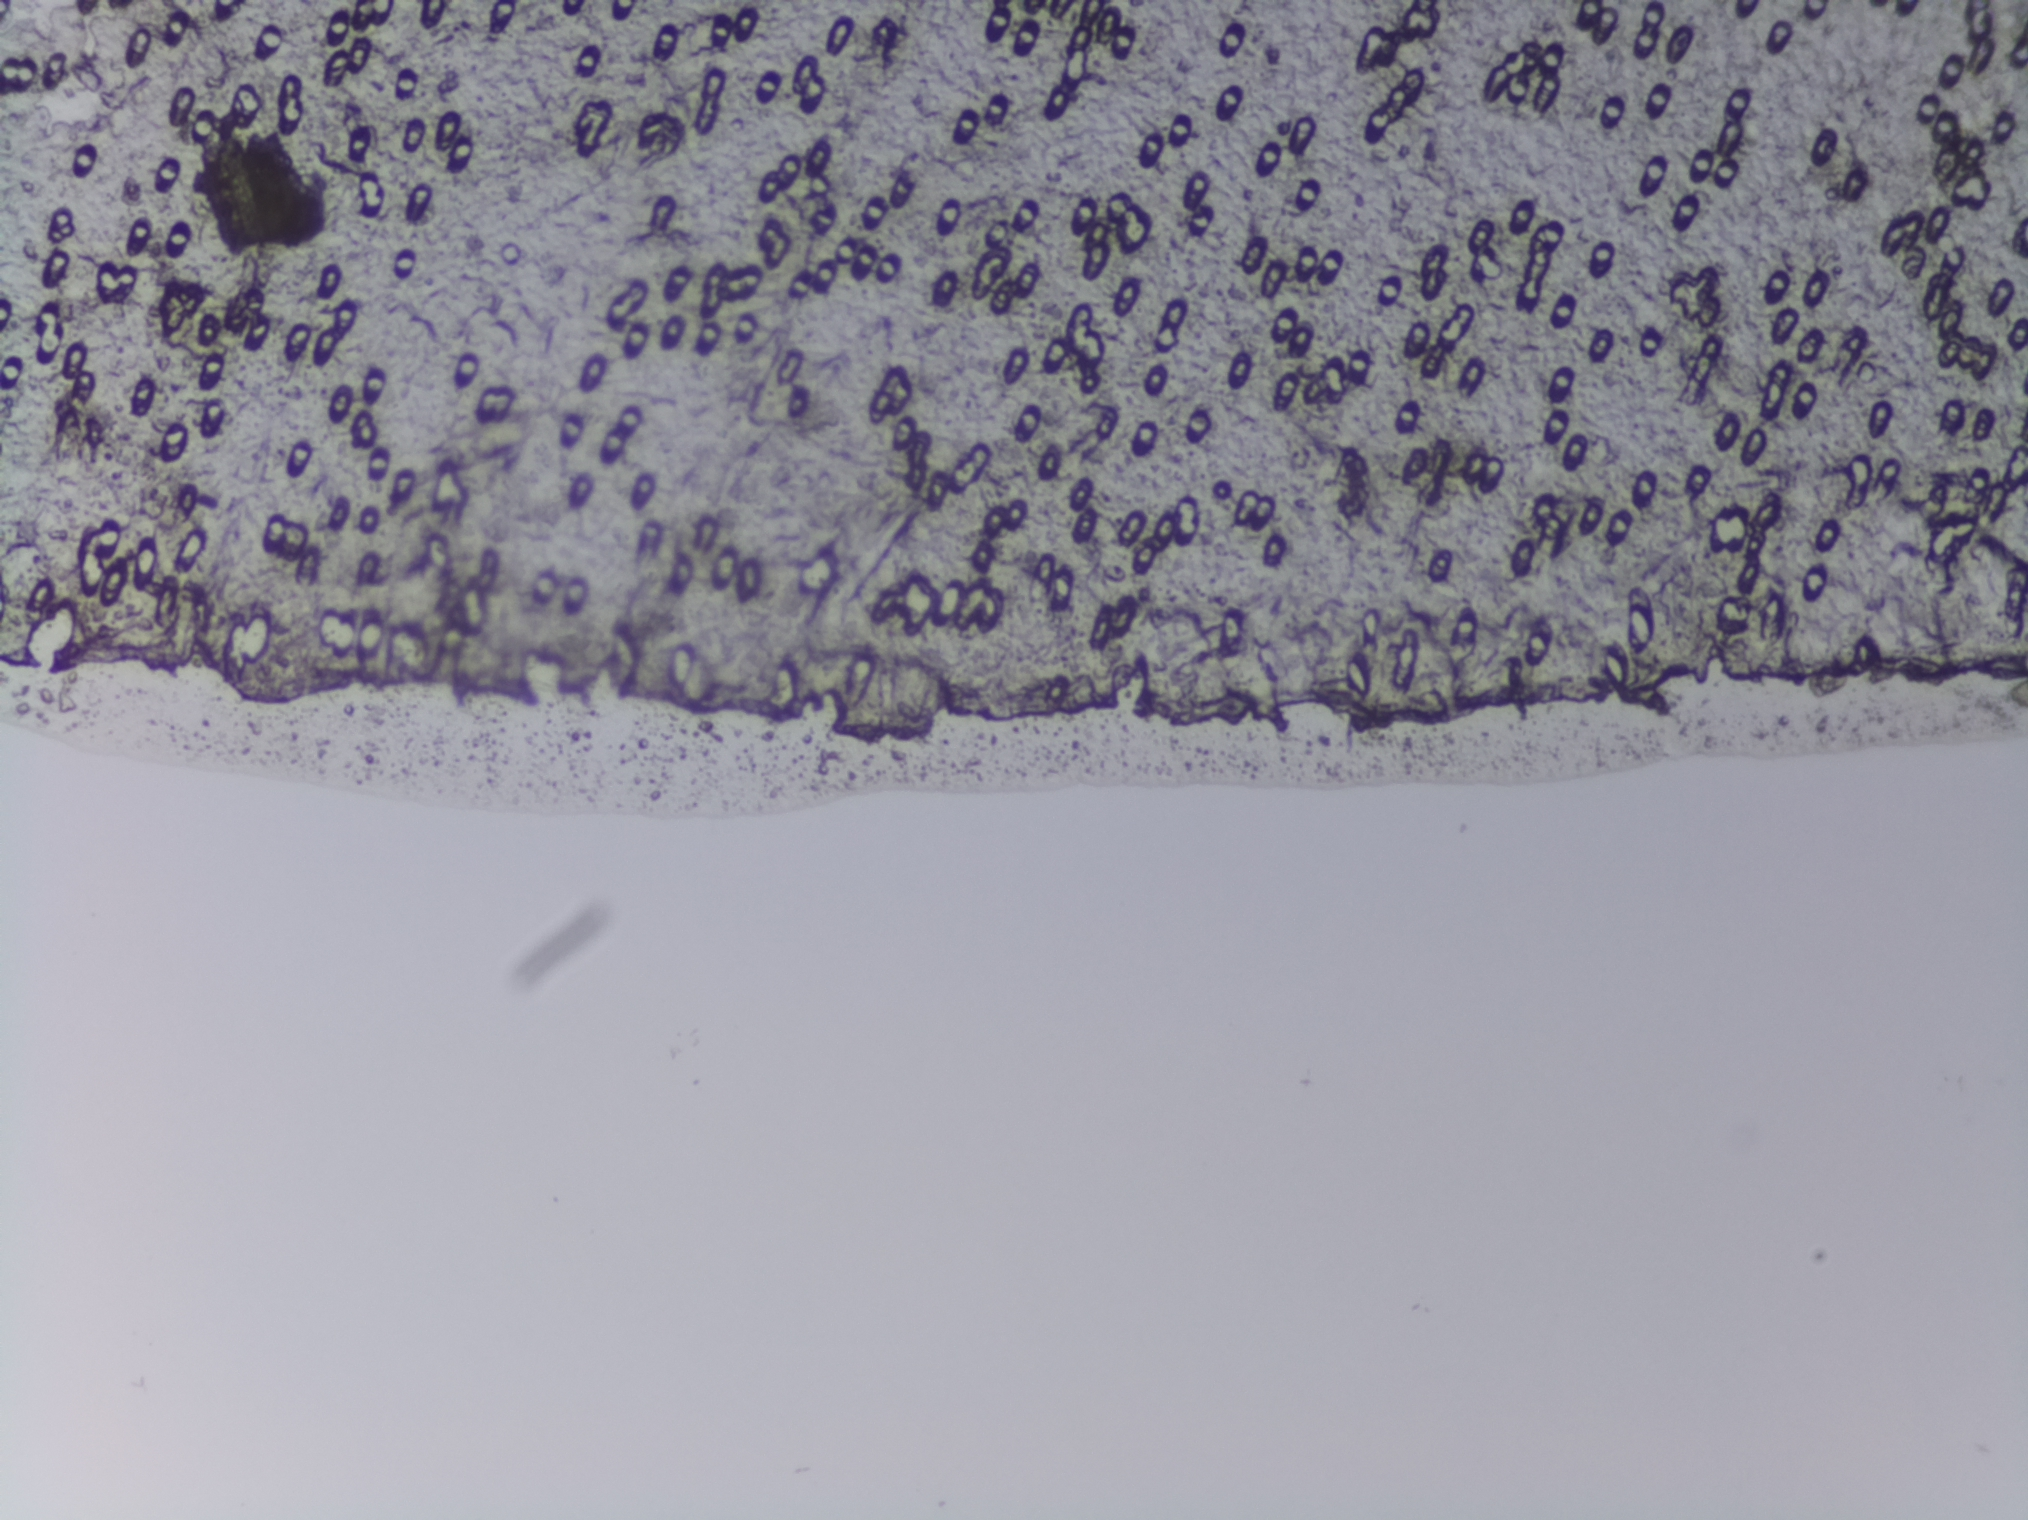
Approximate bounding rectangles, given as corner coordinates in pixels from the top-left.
The expert annotation outlines no Schistosoma egg in this image.
Urine filtration membrane under a 4× objective, photographed by an automated digital microscope.